Photomicrograph of a urine filtration membrane, 4× objective.
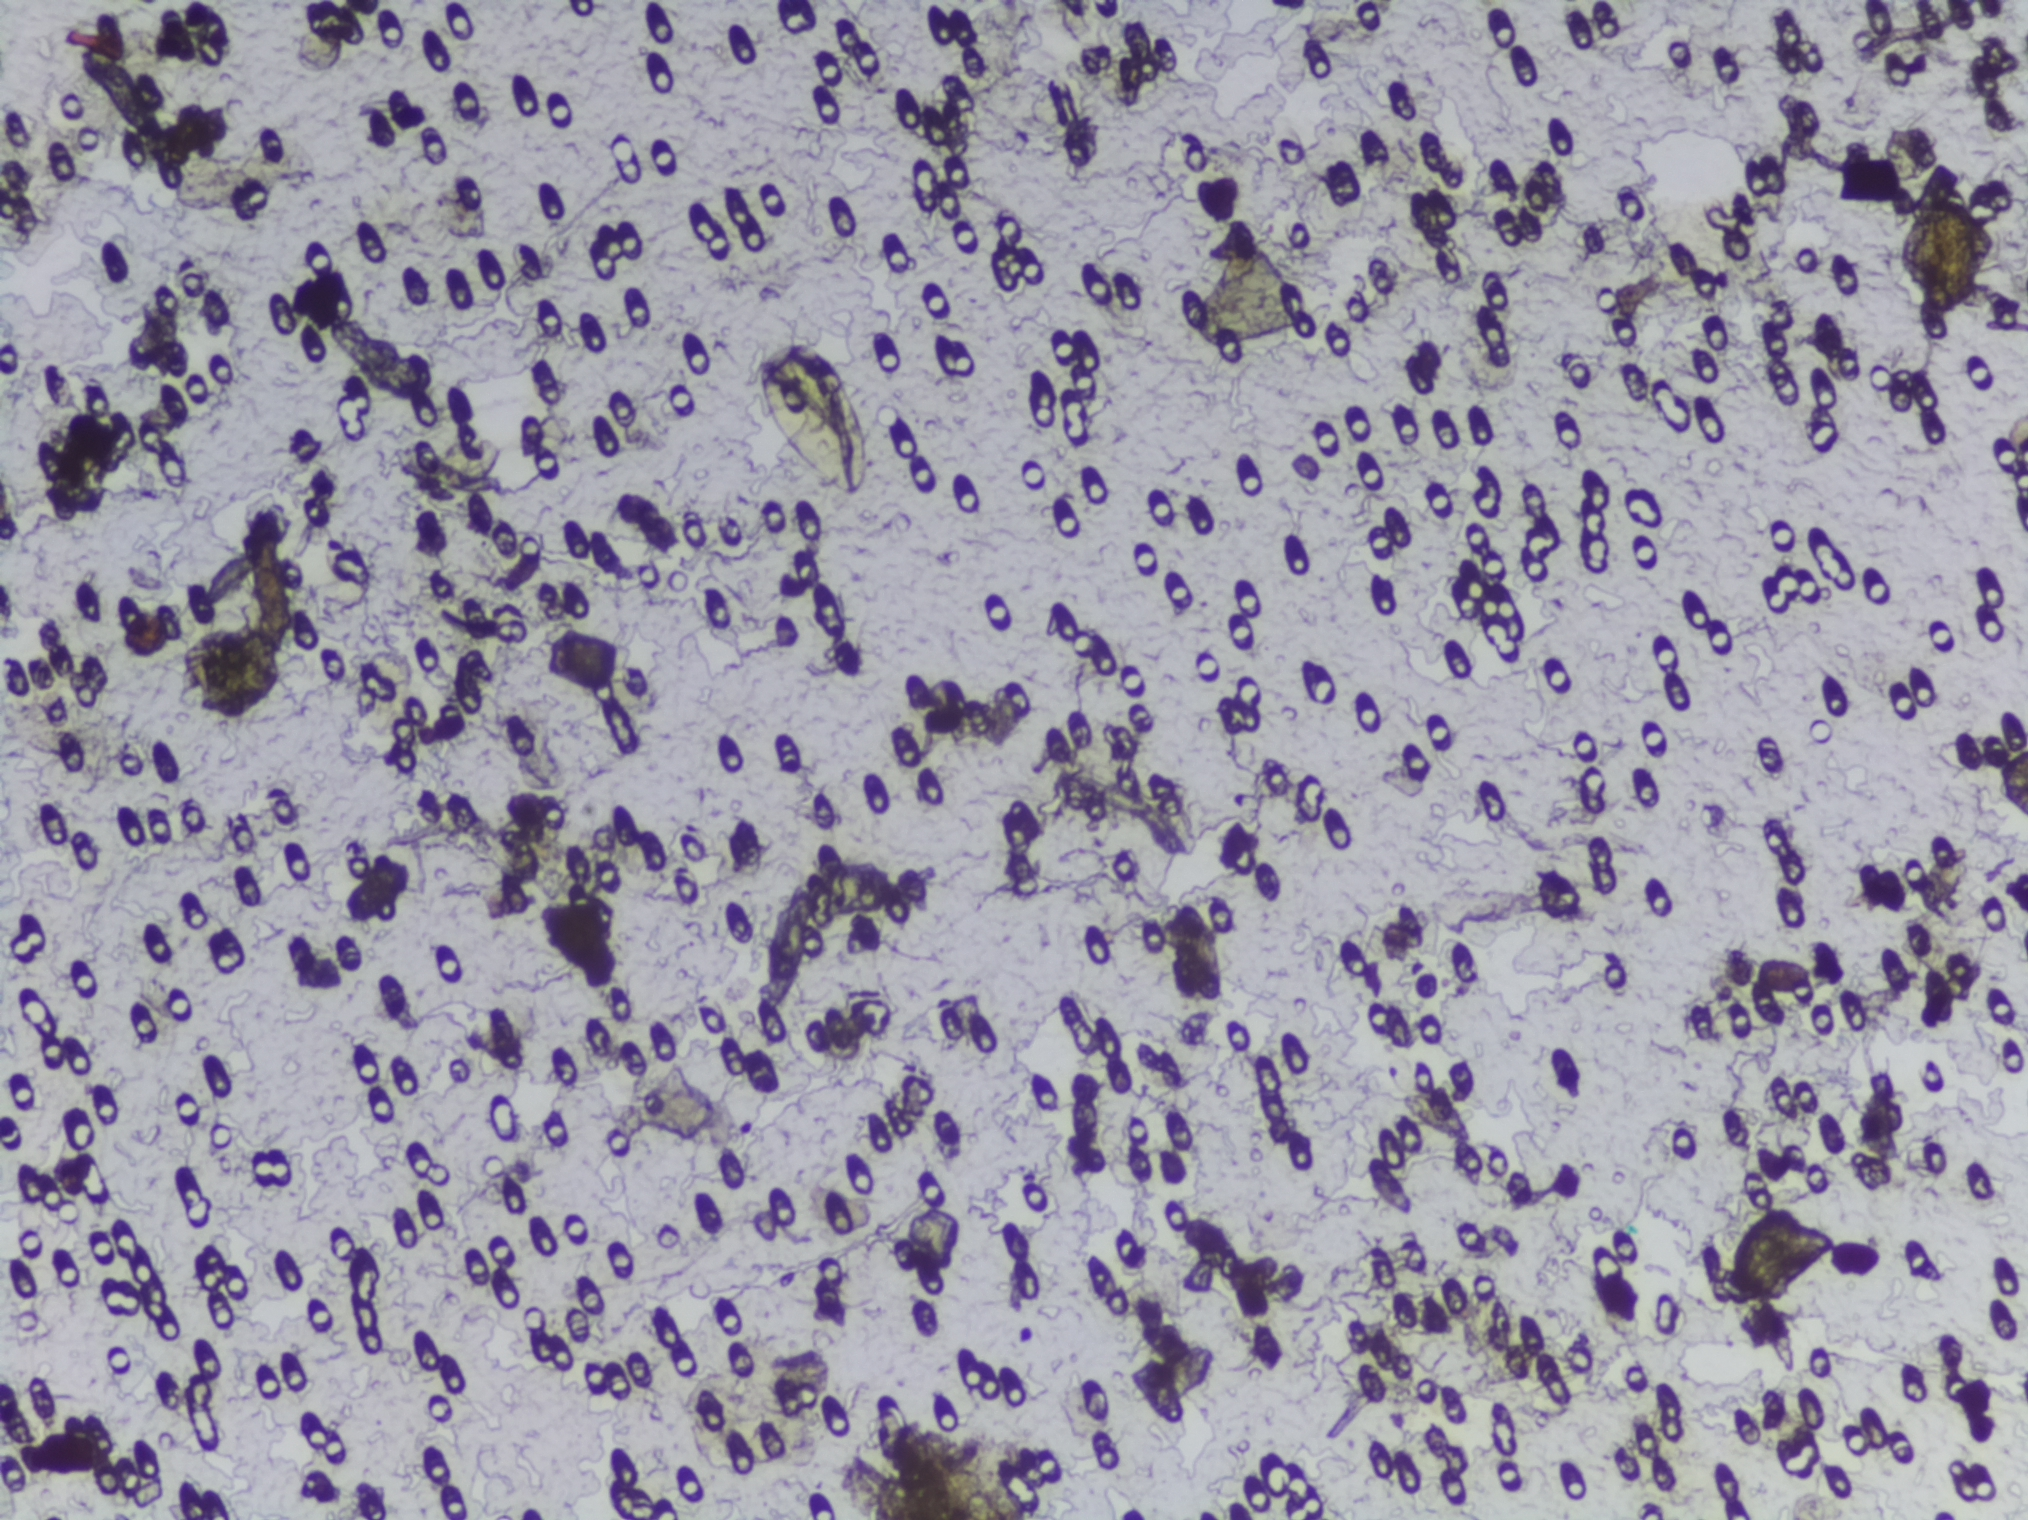
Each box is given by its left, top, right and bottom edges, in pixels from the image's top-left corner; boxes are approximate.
Areas outlined as Schistosoma eggs: (left=753, top=335, right=878, bottom=503). An outlined area can hold more than one egg. Any one outlined egg may, rarely, be S. mansoni rather than S. haematobium.